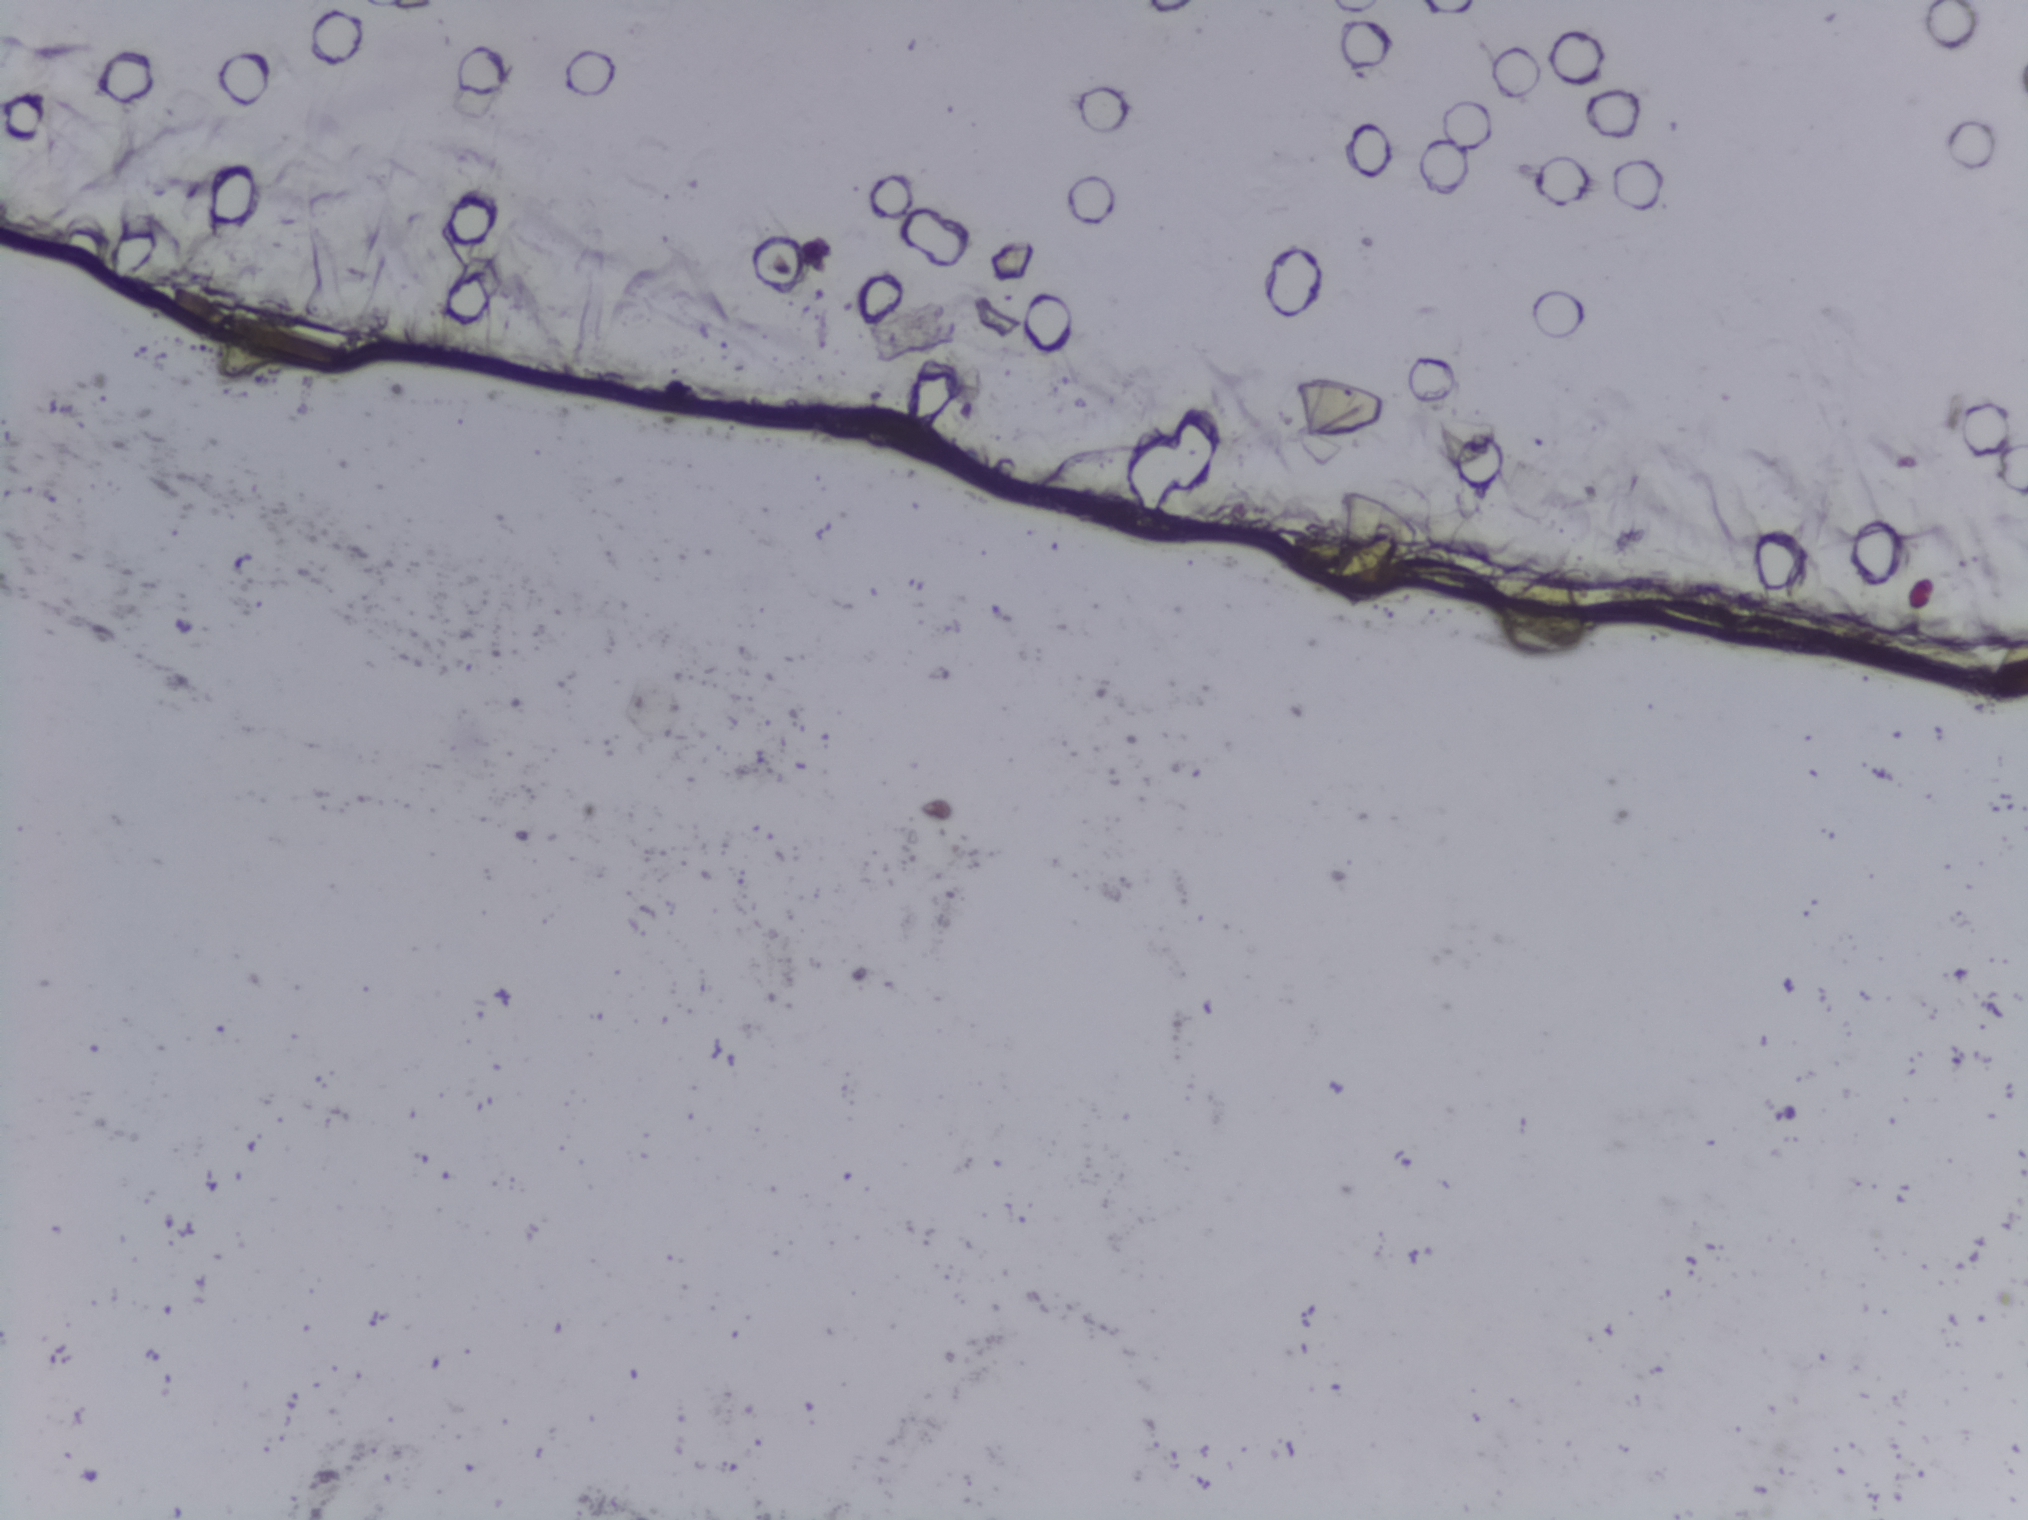
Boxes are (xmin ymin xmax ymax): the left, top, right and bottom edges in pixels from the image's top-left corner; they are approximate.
The expert annotation marks no Schistosoma egg in this field of view.
Photomicrograph of a urine filtration membrane, 4× objective.